Photomicrograph of a urine filtration membrane, 4× objective.
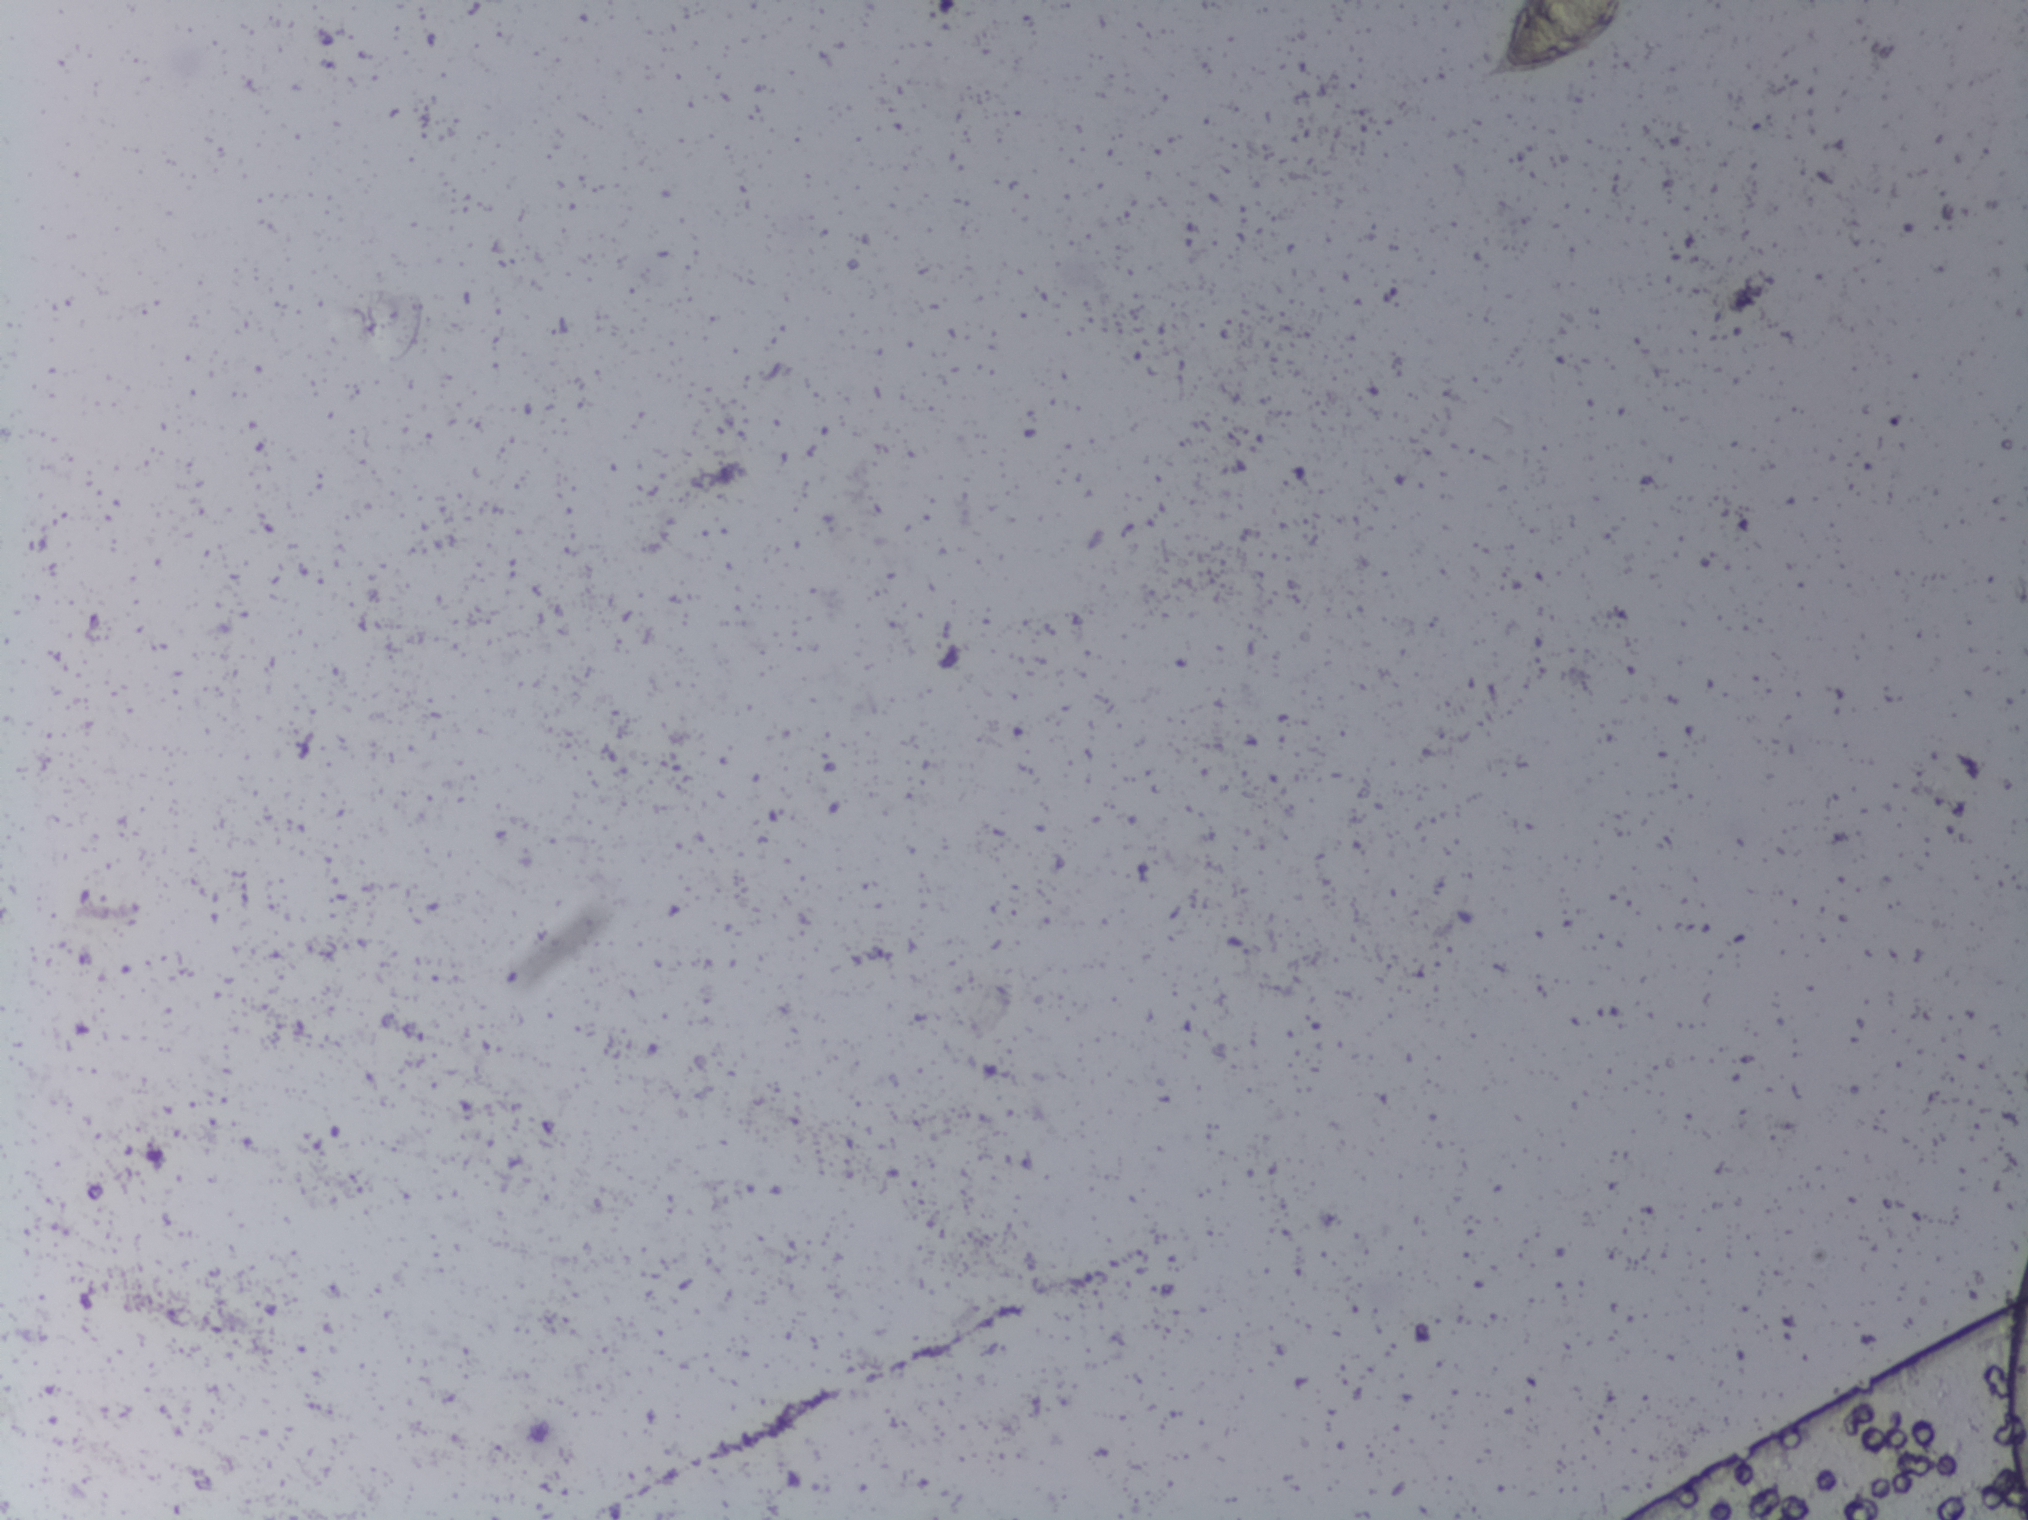
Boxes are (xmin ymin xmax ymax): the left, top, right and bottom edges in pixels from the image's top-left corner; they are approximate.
Schistosoma eggs, outlined areas: (xmin=1488 ymin=0 xmax=1626 ymax=75) (reaching the top edge of the frame). A single outlined area may contain several eggs.